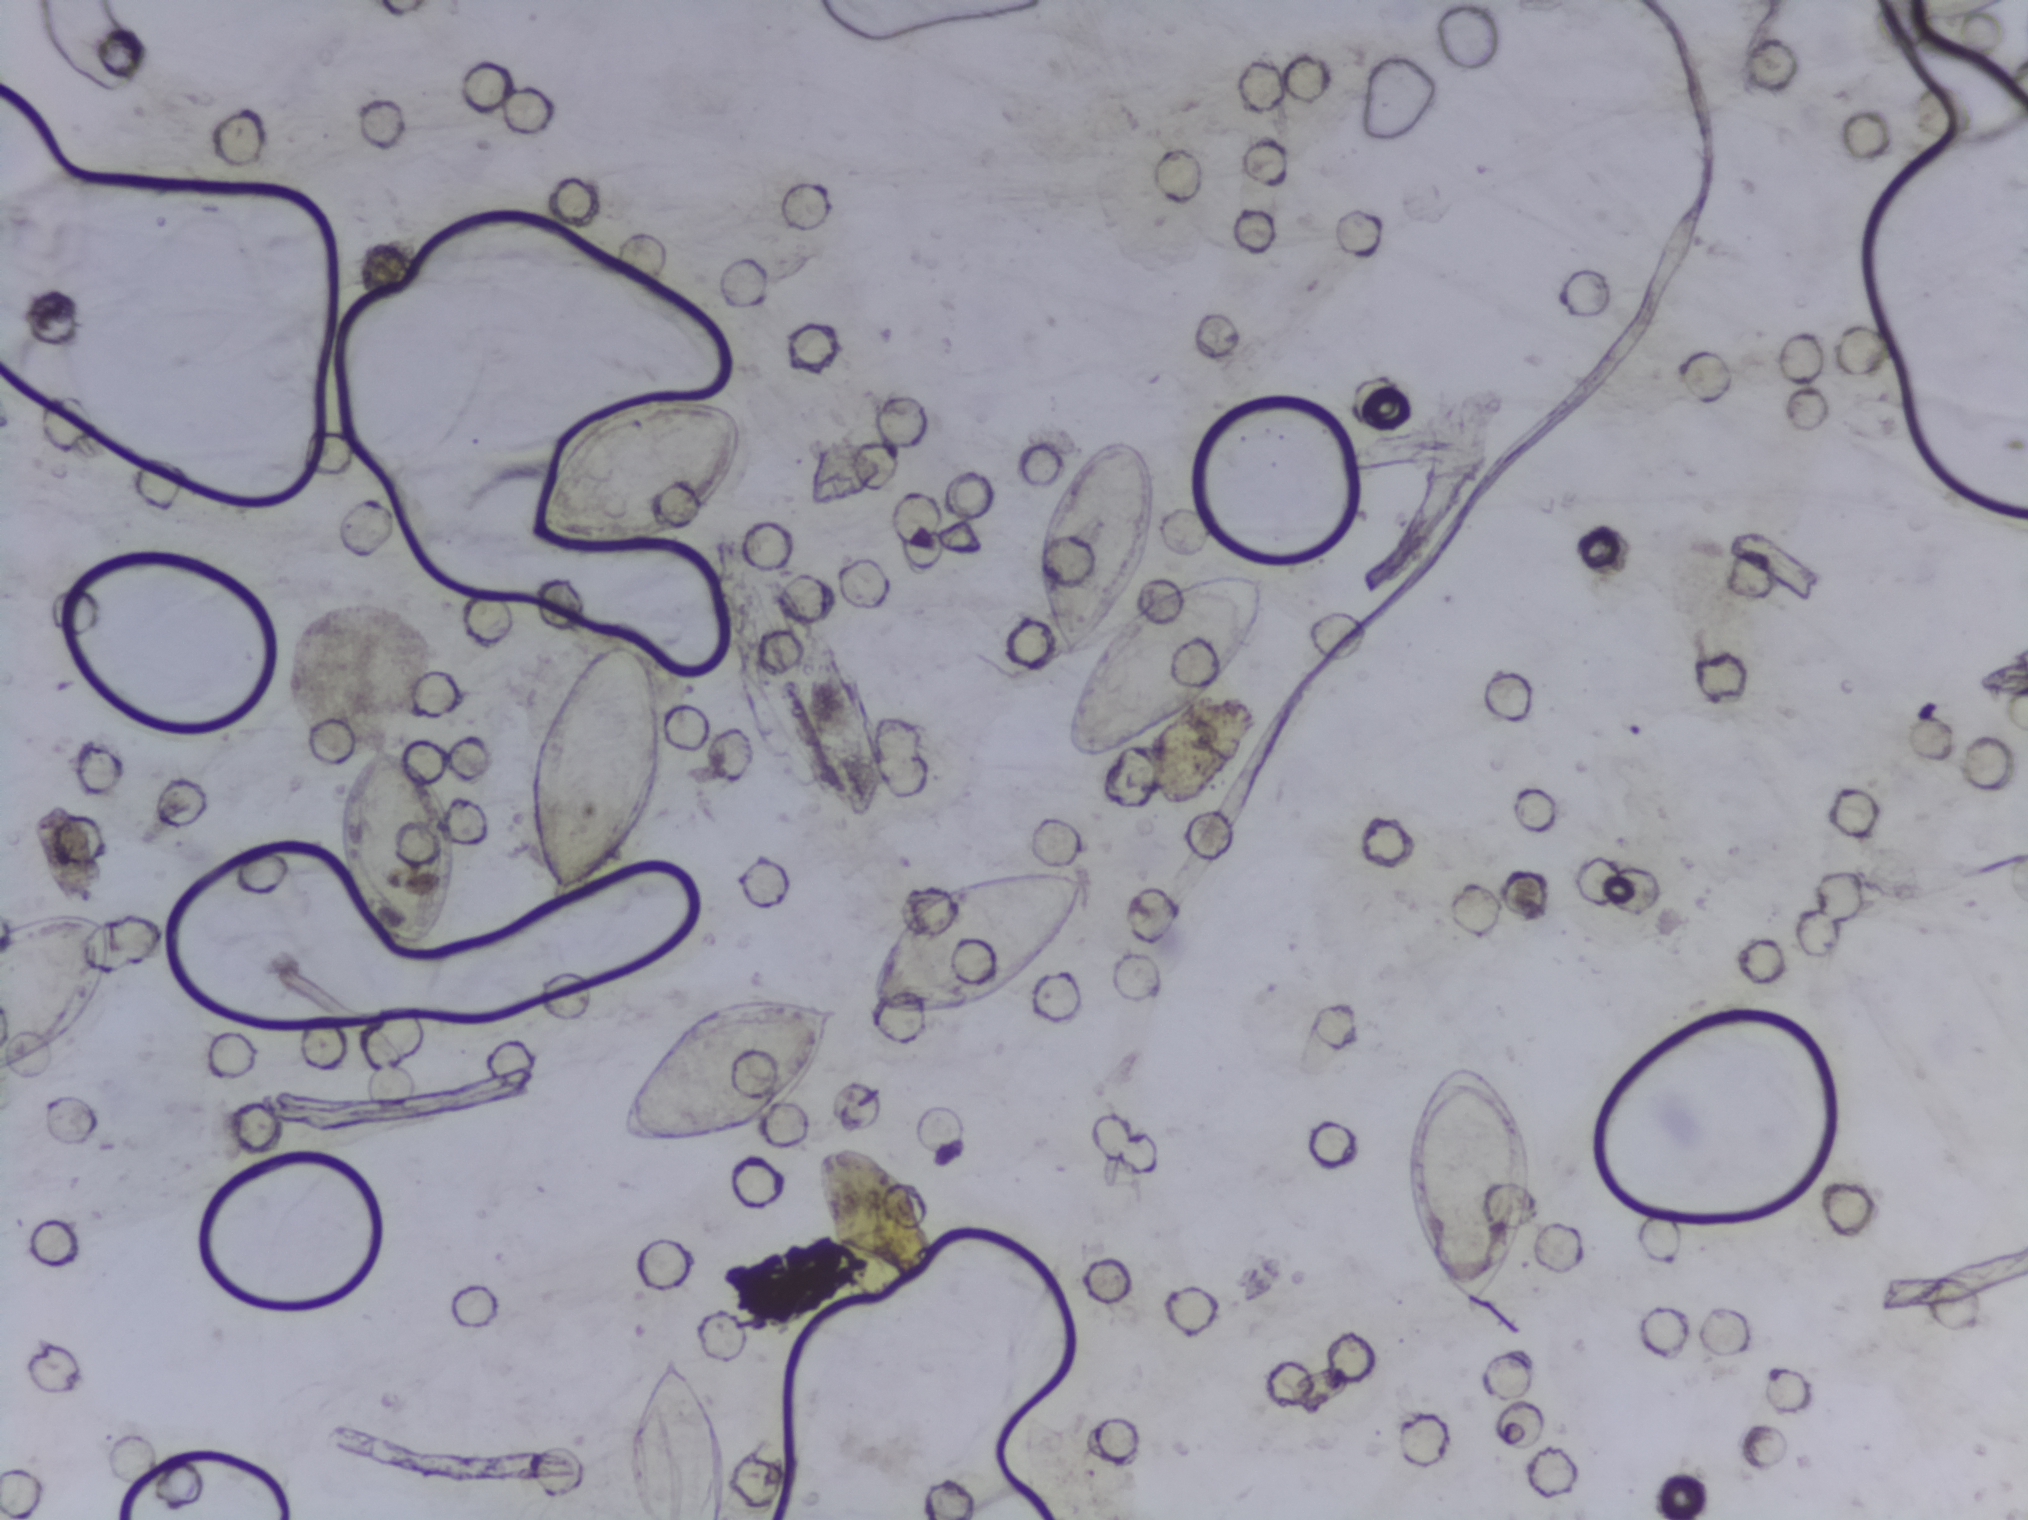
Microscope photograph (4× objective) of a membrane that a urine sample was filtered through.
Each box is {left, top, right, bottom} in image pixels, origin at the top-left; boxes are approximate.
Schistosoma eggs are outlined in the expert annotation at {0, 908, 118, 1069} (reaching the left edge of the frame); {337, 733, 454, 958}; {520, 636, 667, 910}; {523, 393, 745, 548}; {615, 995, 843, 1145}; {624, 1354, 730, 1519} (reaching the bottom edge of the frame); {858, 869, 1095, 1018}; {1032, 433, 1157, 662}; {1060, 571, 1261, 758}; {1398, 1056, 1533, 1311}. The marked pixels themselves, not the boxes around them, cover about 7.0% of the image. A single outlined area may contain several eggs.